Photograph from an automated digital microscope: urine filter membrane, 4× objective.
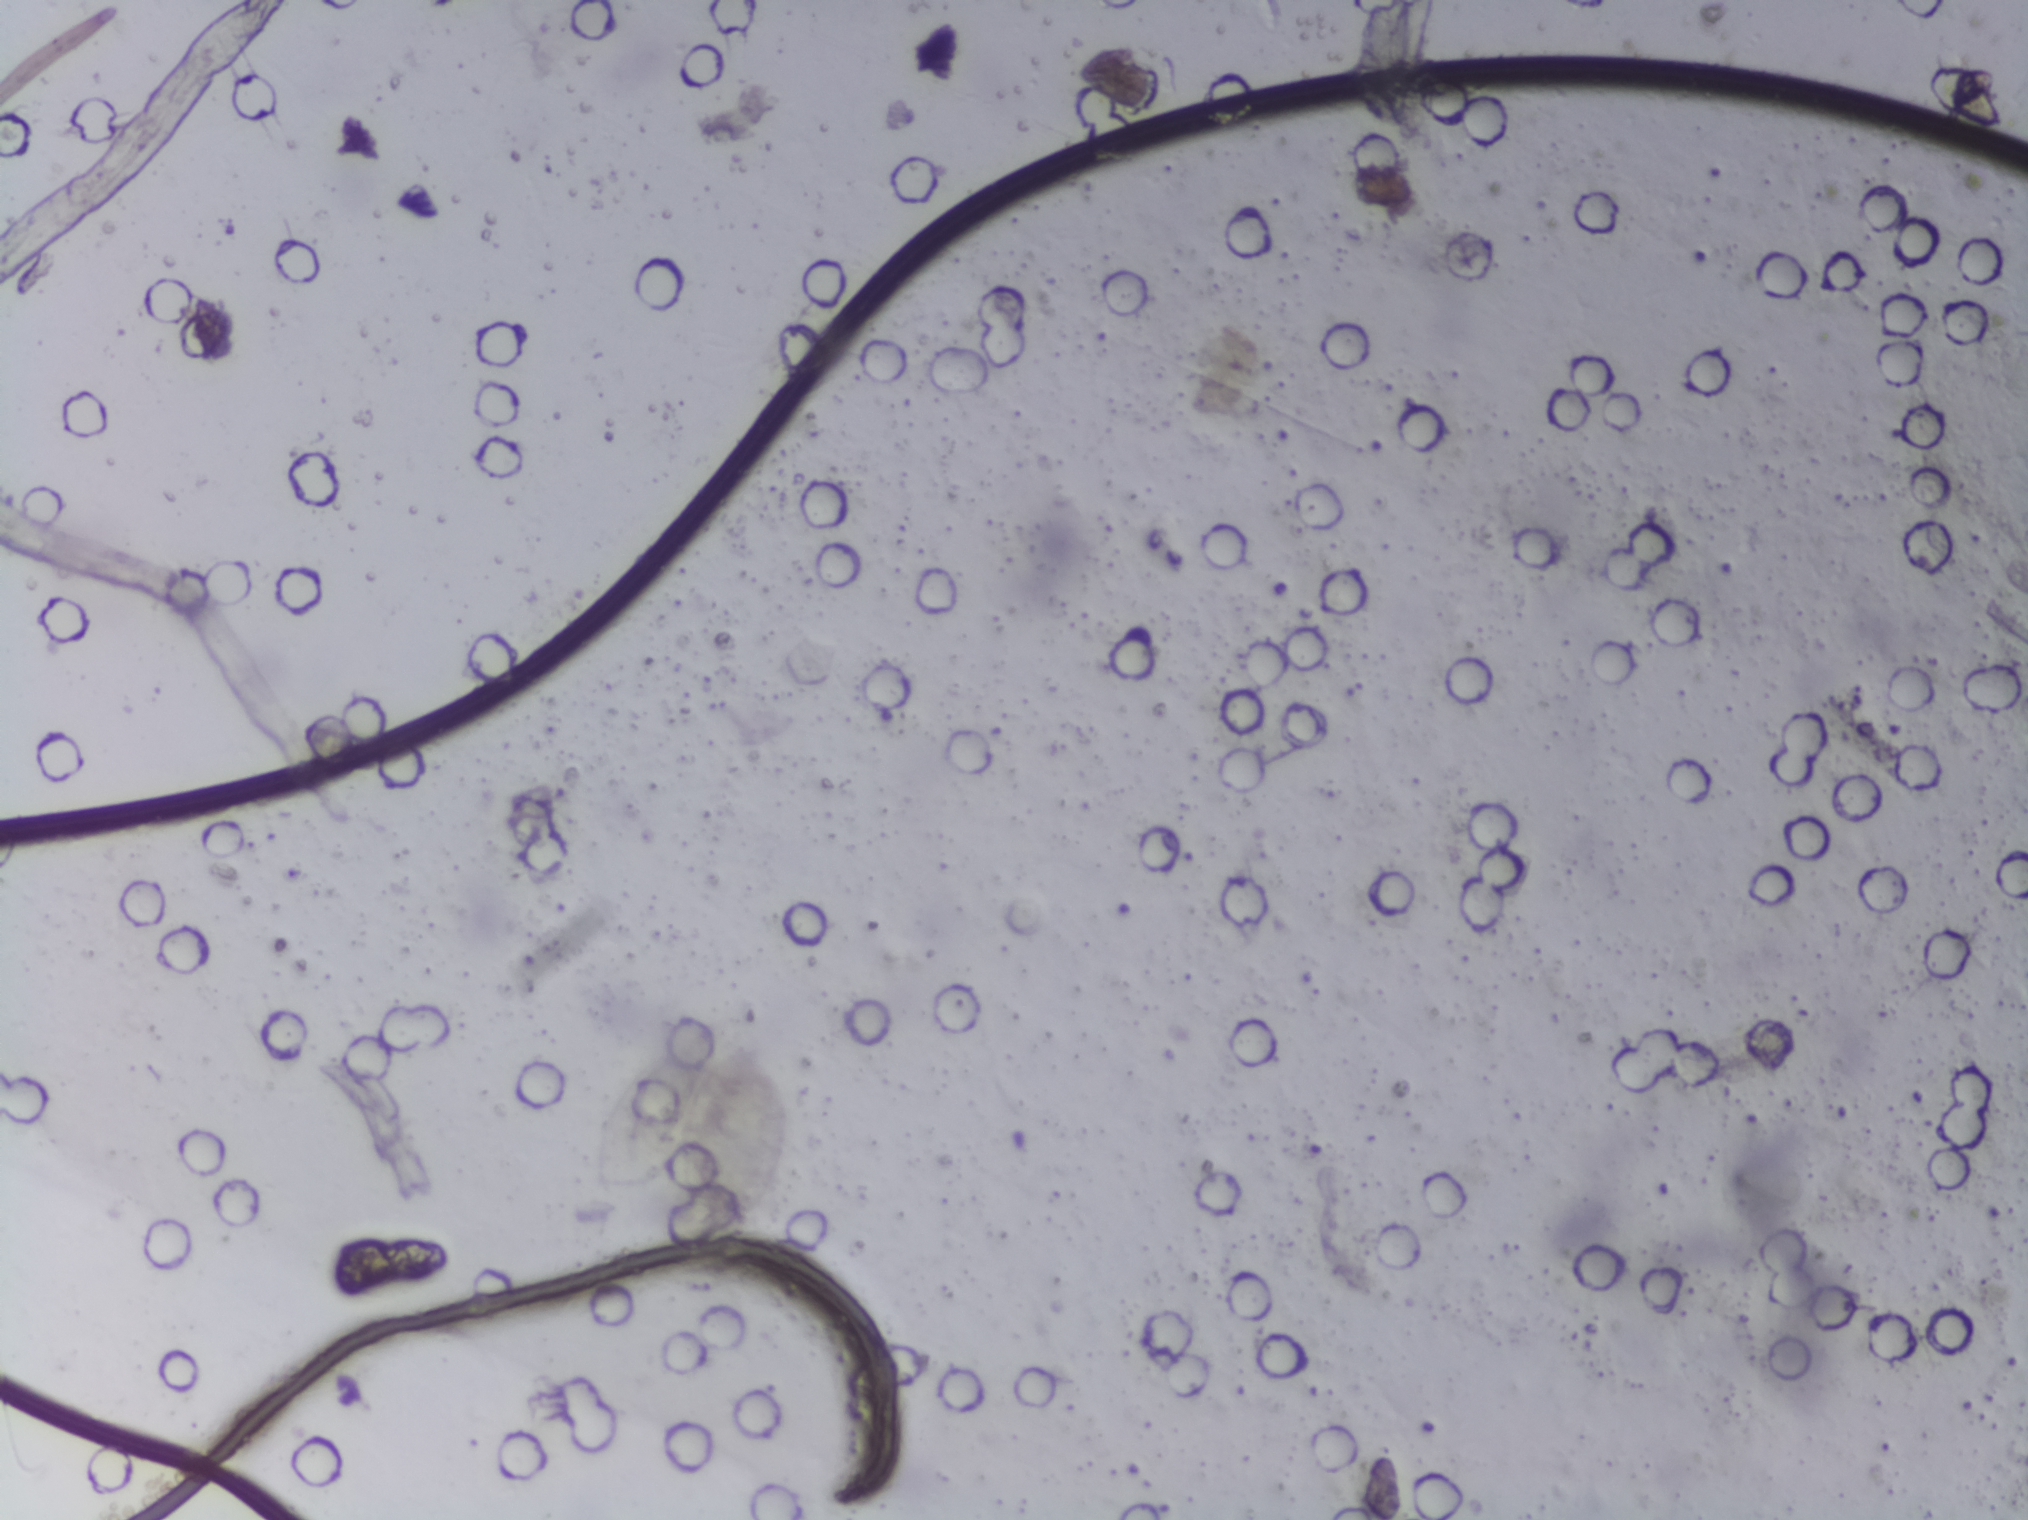
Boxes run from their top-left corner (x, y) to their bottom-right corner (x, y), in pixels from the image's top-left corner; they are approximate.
The expert annotation outlines Schistosoma eggs at (589, 1038) to (785, 1241). The marked pixels themselves, not the box around them, cover about 0.9% of the image. An outlined area can hold more than one egg.